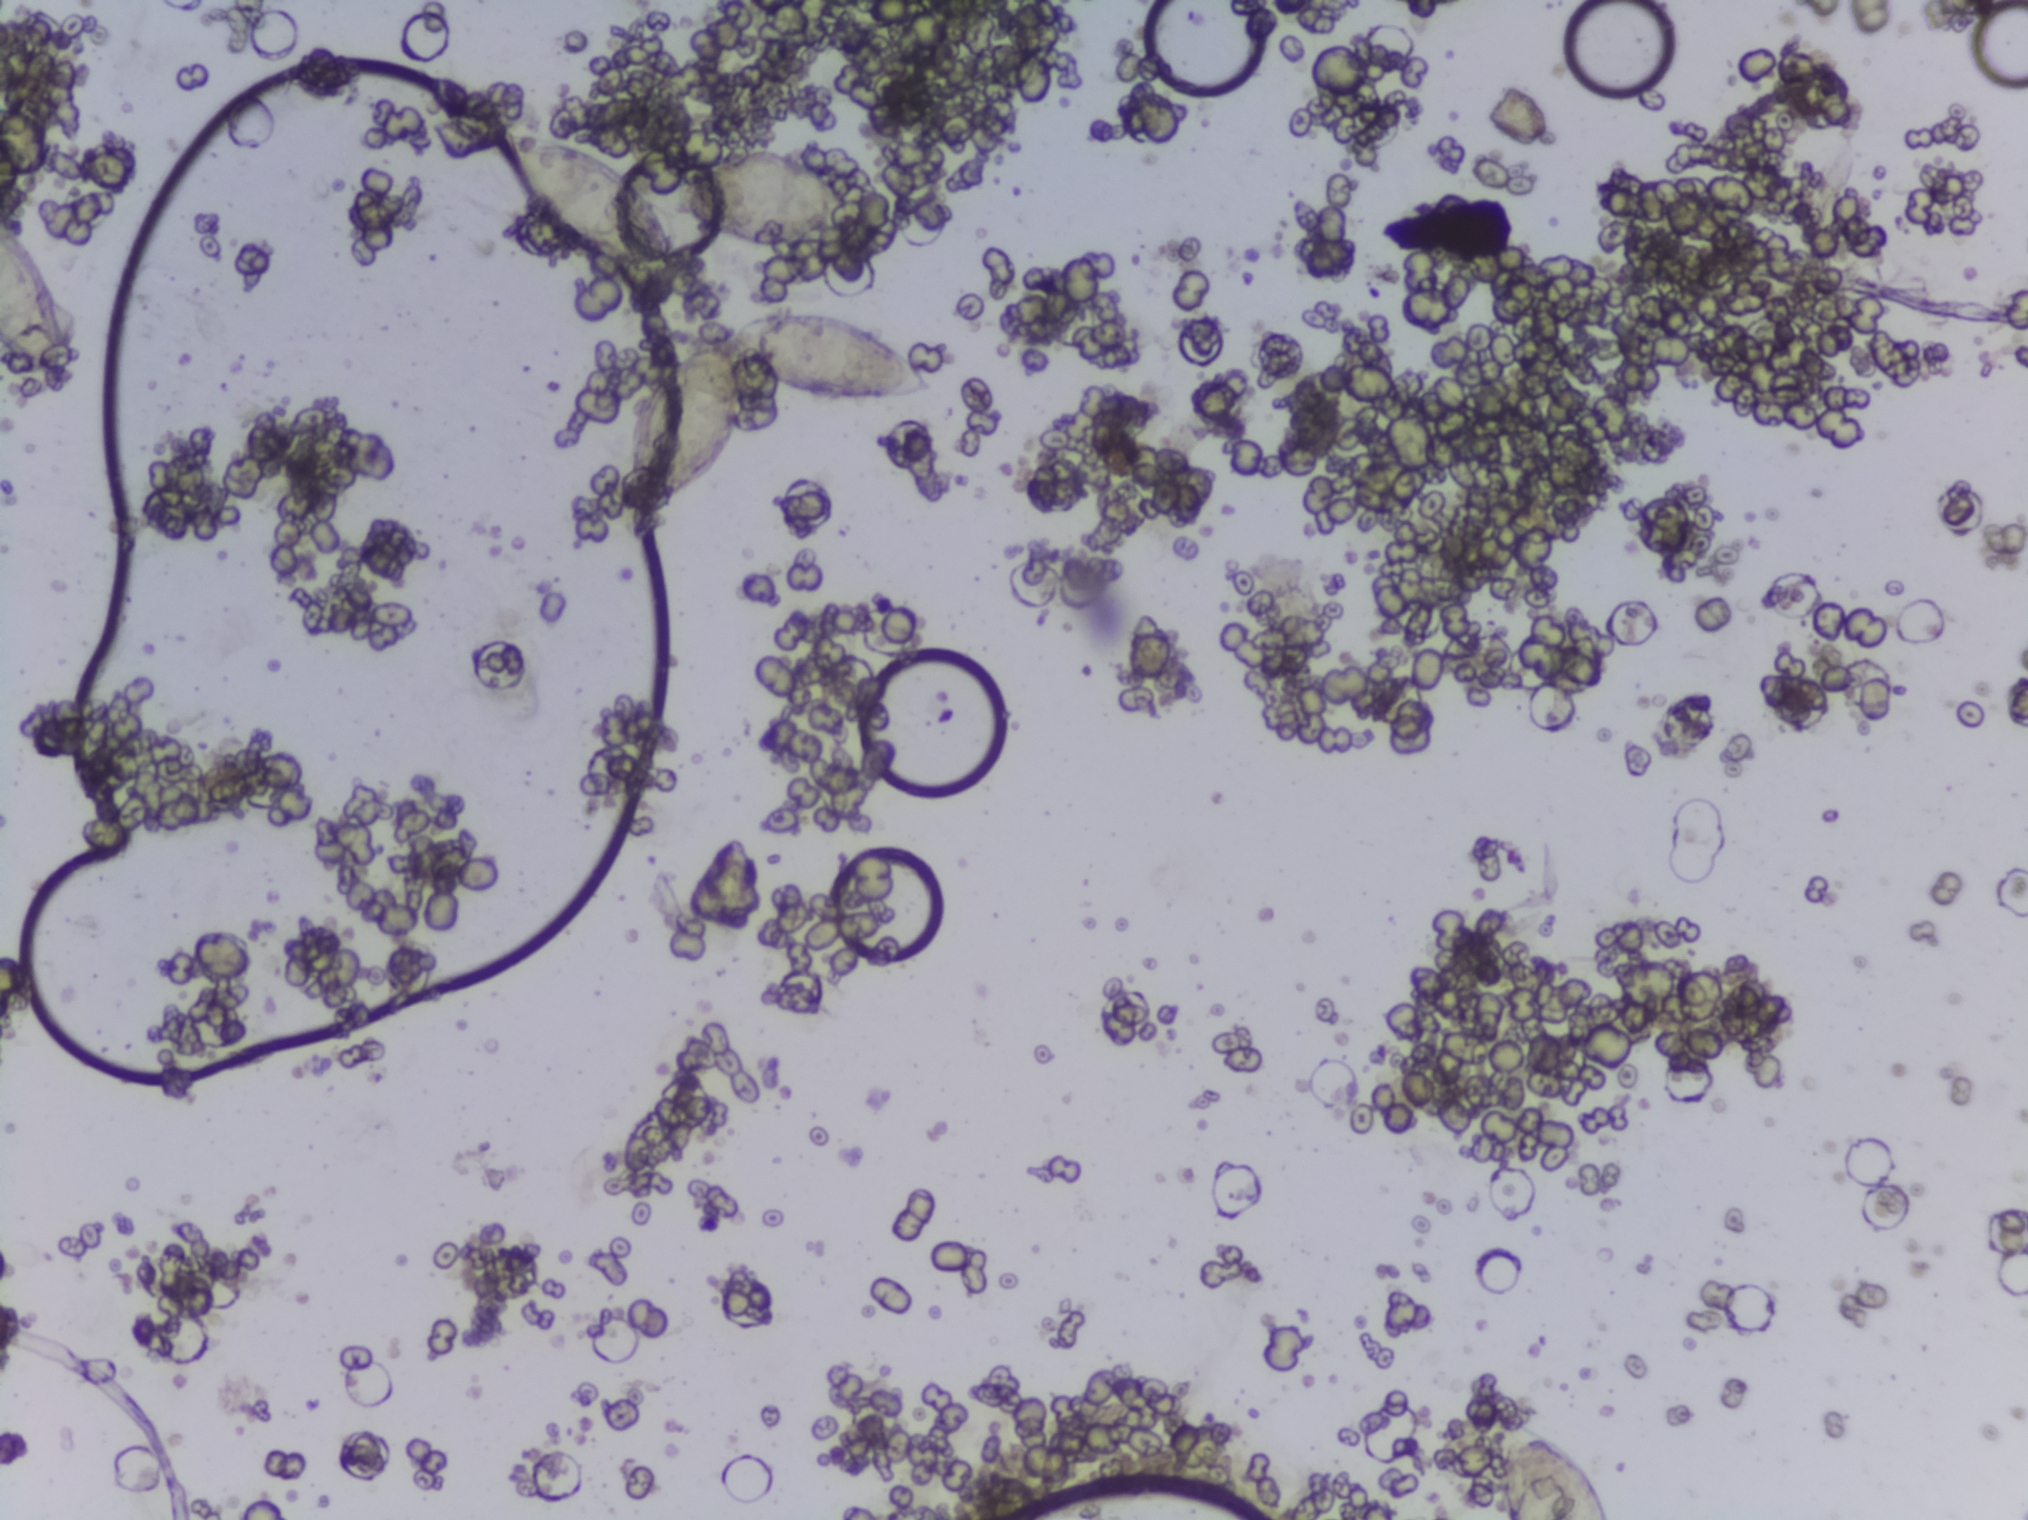
Photomicrograph of a urine filtration membrane, 4× objective.
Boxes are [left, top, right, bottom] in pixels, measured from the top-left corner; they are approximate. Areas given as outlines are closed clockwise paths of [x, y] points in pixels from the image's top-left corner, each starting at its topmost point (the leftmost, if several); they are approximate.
Findings: five areas outlined as Schistosoma eggs. Locations, left to right: box [0, 207, 70, 390] (reaching the left edge of the frame); box [506, 128, 675, 269]; outline [803, 309], [858, 320], [882, 333], [928, 368], [938, 393], [908, 401], [840, 401], [750, 371], [743, 428], [715, 472], [690, 496], [630, 516], [624, 510], [623, 440], [661, 368], [682, 351], [723, 344], [724, 332], [740, 320]; box [669, 151, 862, 247]; box [1491, 1417, 1611, 1519] (reaching the bottom edge of the frame). Marked pixels, not the boxes and the outline around them: about 2.4% of the image. Eggs that touch can end up inside the same outlined area.